Microscope photograph (4× objective) of a membrane that a urine sample was filtered through.
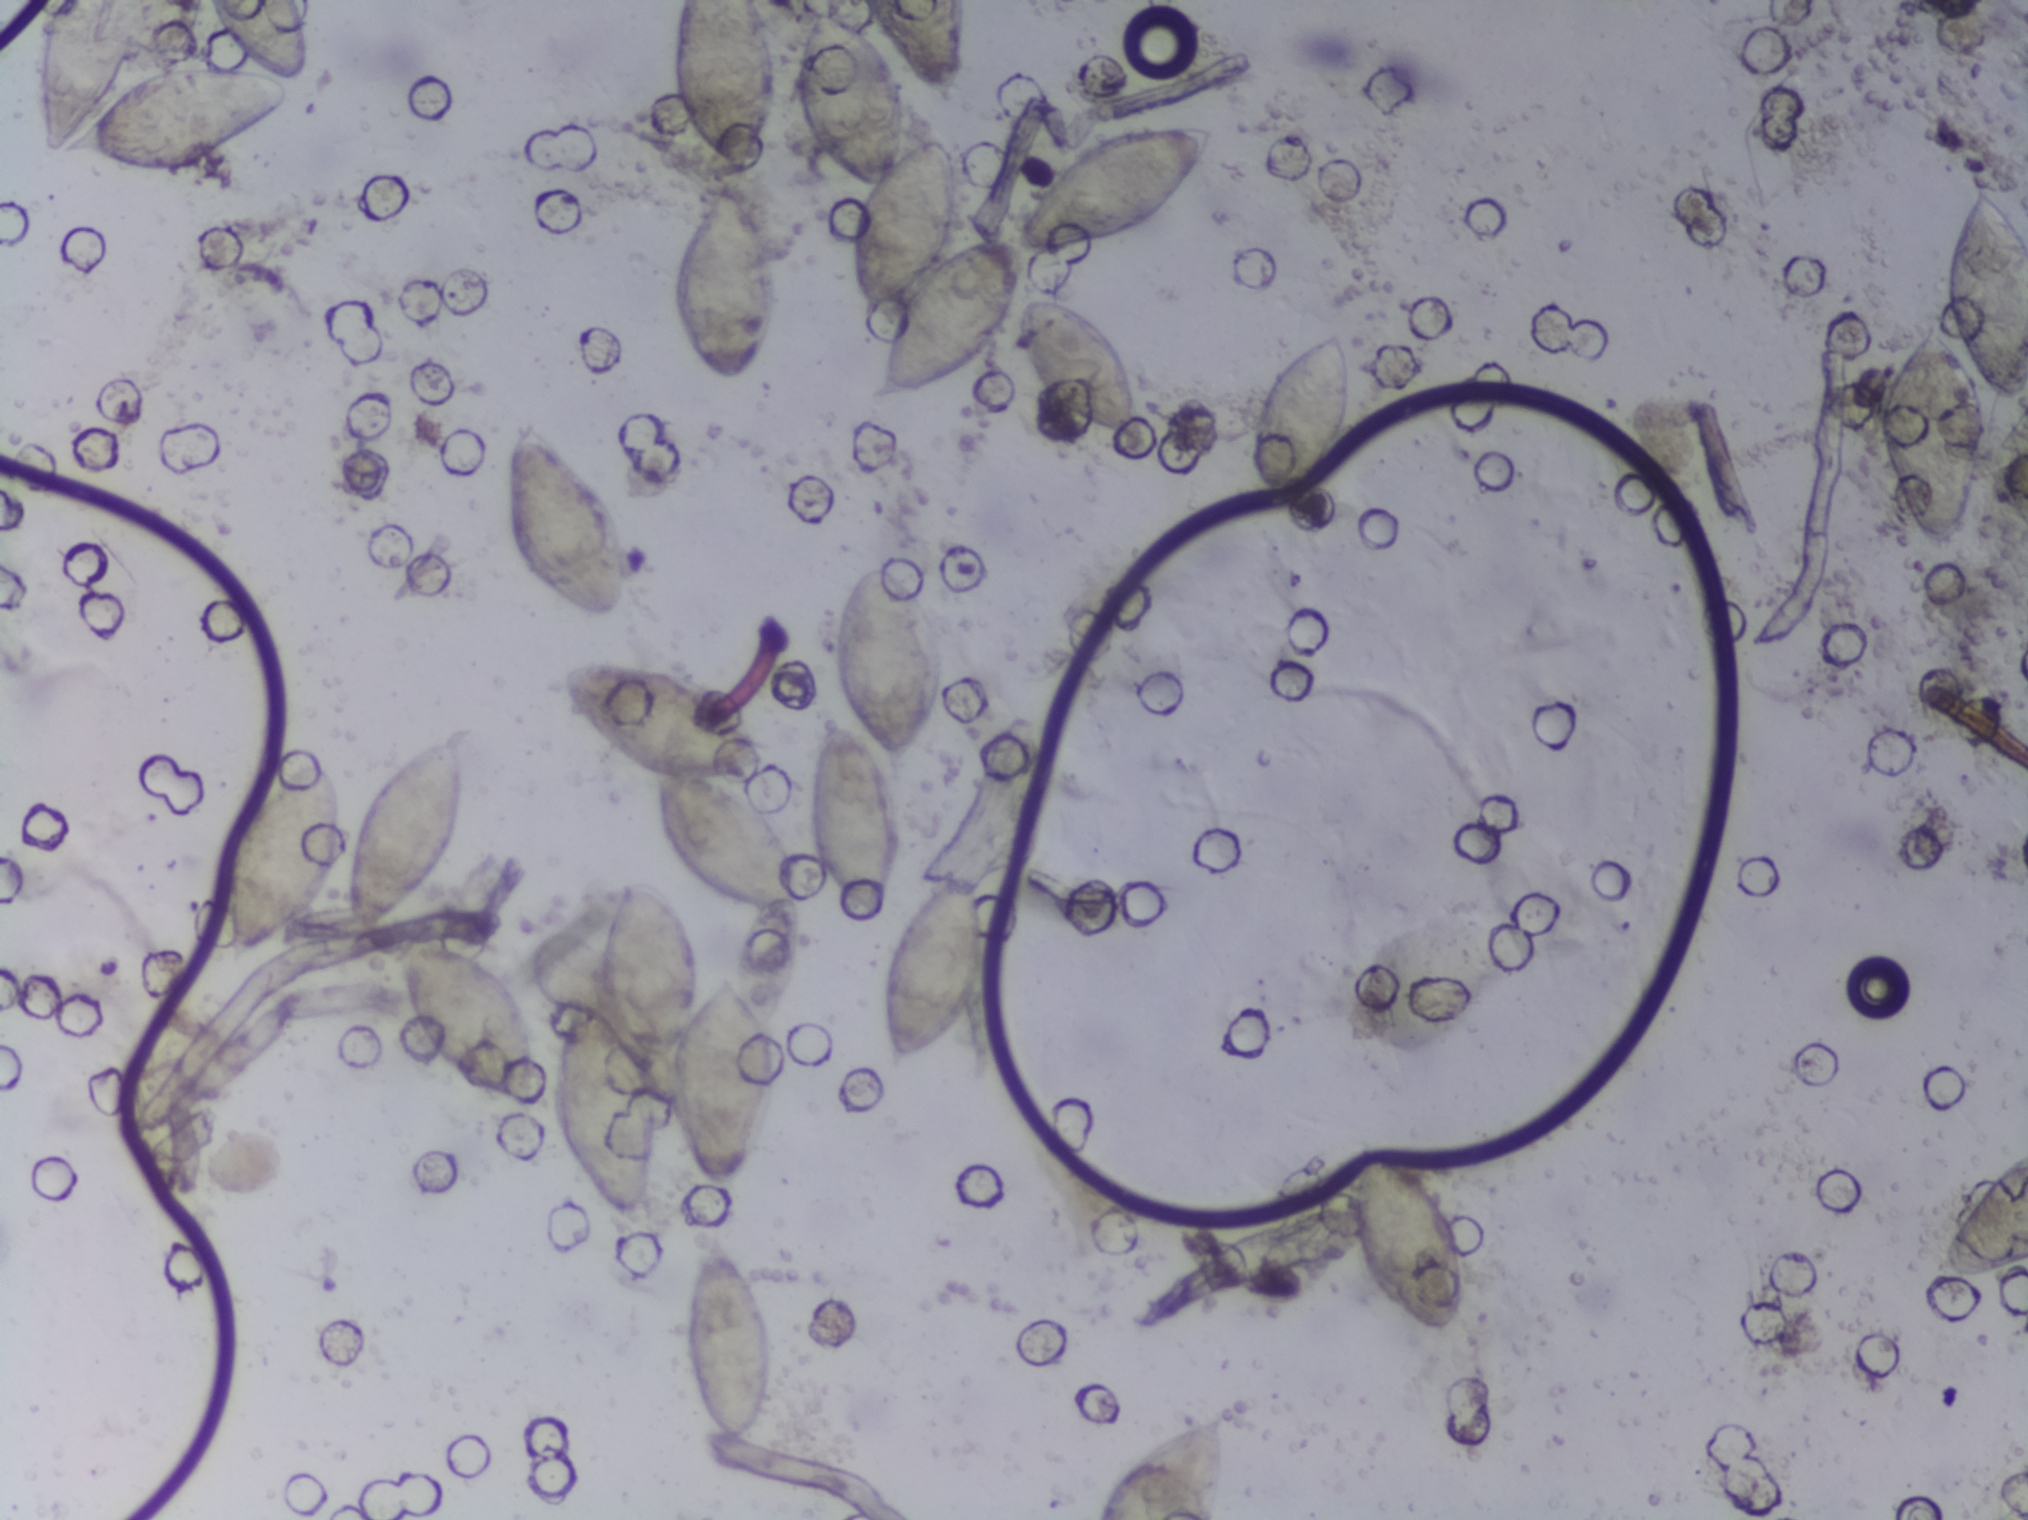
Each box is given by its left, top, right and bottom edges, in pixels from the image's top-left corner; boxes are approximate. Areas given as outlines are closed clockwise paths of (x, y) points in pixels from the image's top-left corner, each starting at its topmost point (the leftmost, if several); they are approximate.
Schistosoma eggs are outlined in 17 areas of this image, listed from left to right: box (left=25, top=0, right=312, bottom=177) (reaching the top edge of the frame); box (left=219, top=722, right=470, bottom=970); box (left=389, top=931, right=540, bottom=1106); box (left=508, top=417, right=634, bottom=625); outline (612, 655), (674, 665), (731, 706), (764, 762), (760, 778), (742, 789), (772, 819), (801, 886), (796, 970), (783, 1006), (767, 1023), (778, 1053), (777, 1102), (753, 1173), (734, 1192), (700, 1188), (666, 1122), (664, 1085), (654, 1086), (653, 1177), (647, 1210), (636, 1224), (607, 1215), (569, 1165), (551, 1115), (558, 1030), (570, 997), (594, 993), (598, 941), (613, 899), (631, 879), (662, 878), (682, 890), (699, 931), (704, 984), (736, 972), (748, 914), (684, 875), (656, 820), (651, 771), (604, 748), (560, 703), (558, 667) (a cluster of eggs); box (left=665, top=0, right=779, bottom=388) (reaching the top edge of the frame); box (left=682, top=1233, right=775, bottom=1450); outline (819, 11), (867, 28), (892, 63), (911, 143), (948, 135), (965, 191), (965, 210), (949, 249), (991, 237), (1020, 241), (1027, 194), (1074, 146), (1095, 135), (1208, 121), (1211, 141), (1200, 164), (1188, 171), (1173, 209), (1158, 222), (1104, 247), (1029, 253), (1022, 245), (1023, 287), (989, 358), (899, 403), (872, 407), (866, 389), (881, 362), (885, 328), (859, 324), (846, 272), (847, 223), (861, 192), (825, 161), (799, 117), (802, 36) (a cluster of eggs); box (left=809, top=561, right=943, bottom=922); box (left=861, top=0, right=966, bottom=105) (reaching the top edge of the frame); box (left=885, top=869, right=983, bottom=1068); box (left=1022, top=296, right=1150, bottom=452); box (left=1088, top=1411, right=1231, bottom=1519) (reaching the bottom edge of the frame); box (left=1254, top=326, right=1353, bottom=498); box (left=1348, top=1148, right=1471, bottom=1343); box (left=1876, top=175, right=2027, bottom=556) (reaching the right edge of the frame); box (left=1940, top=1148, right=2027, bottom=1289) (reaching the right edge of the frame). About 15% of the image's pixels are marked (the marked pixels themselves, not the boxes and the outlines around them). Eggs that touch can end up inside the same outlined area.